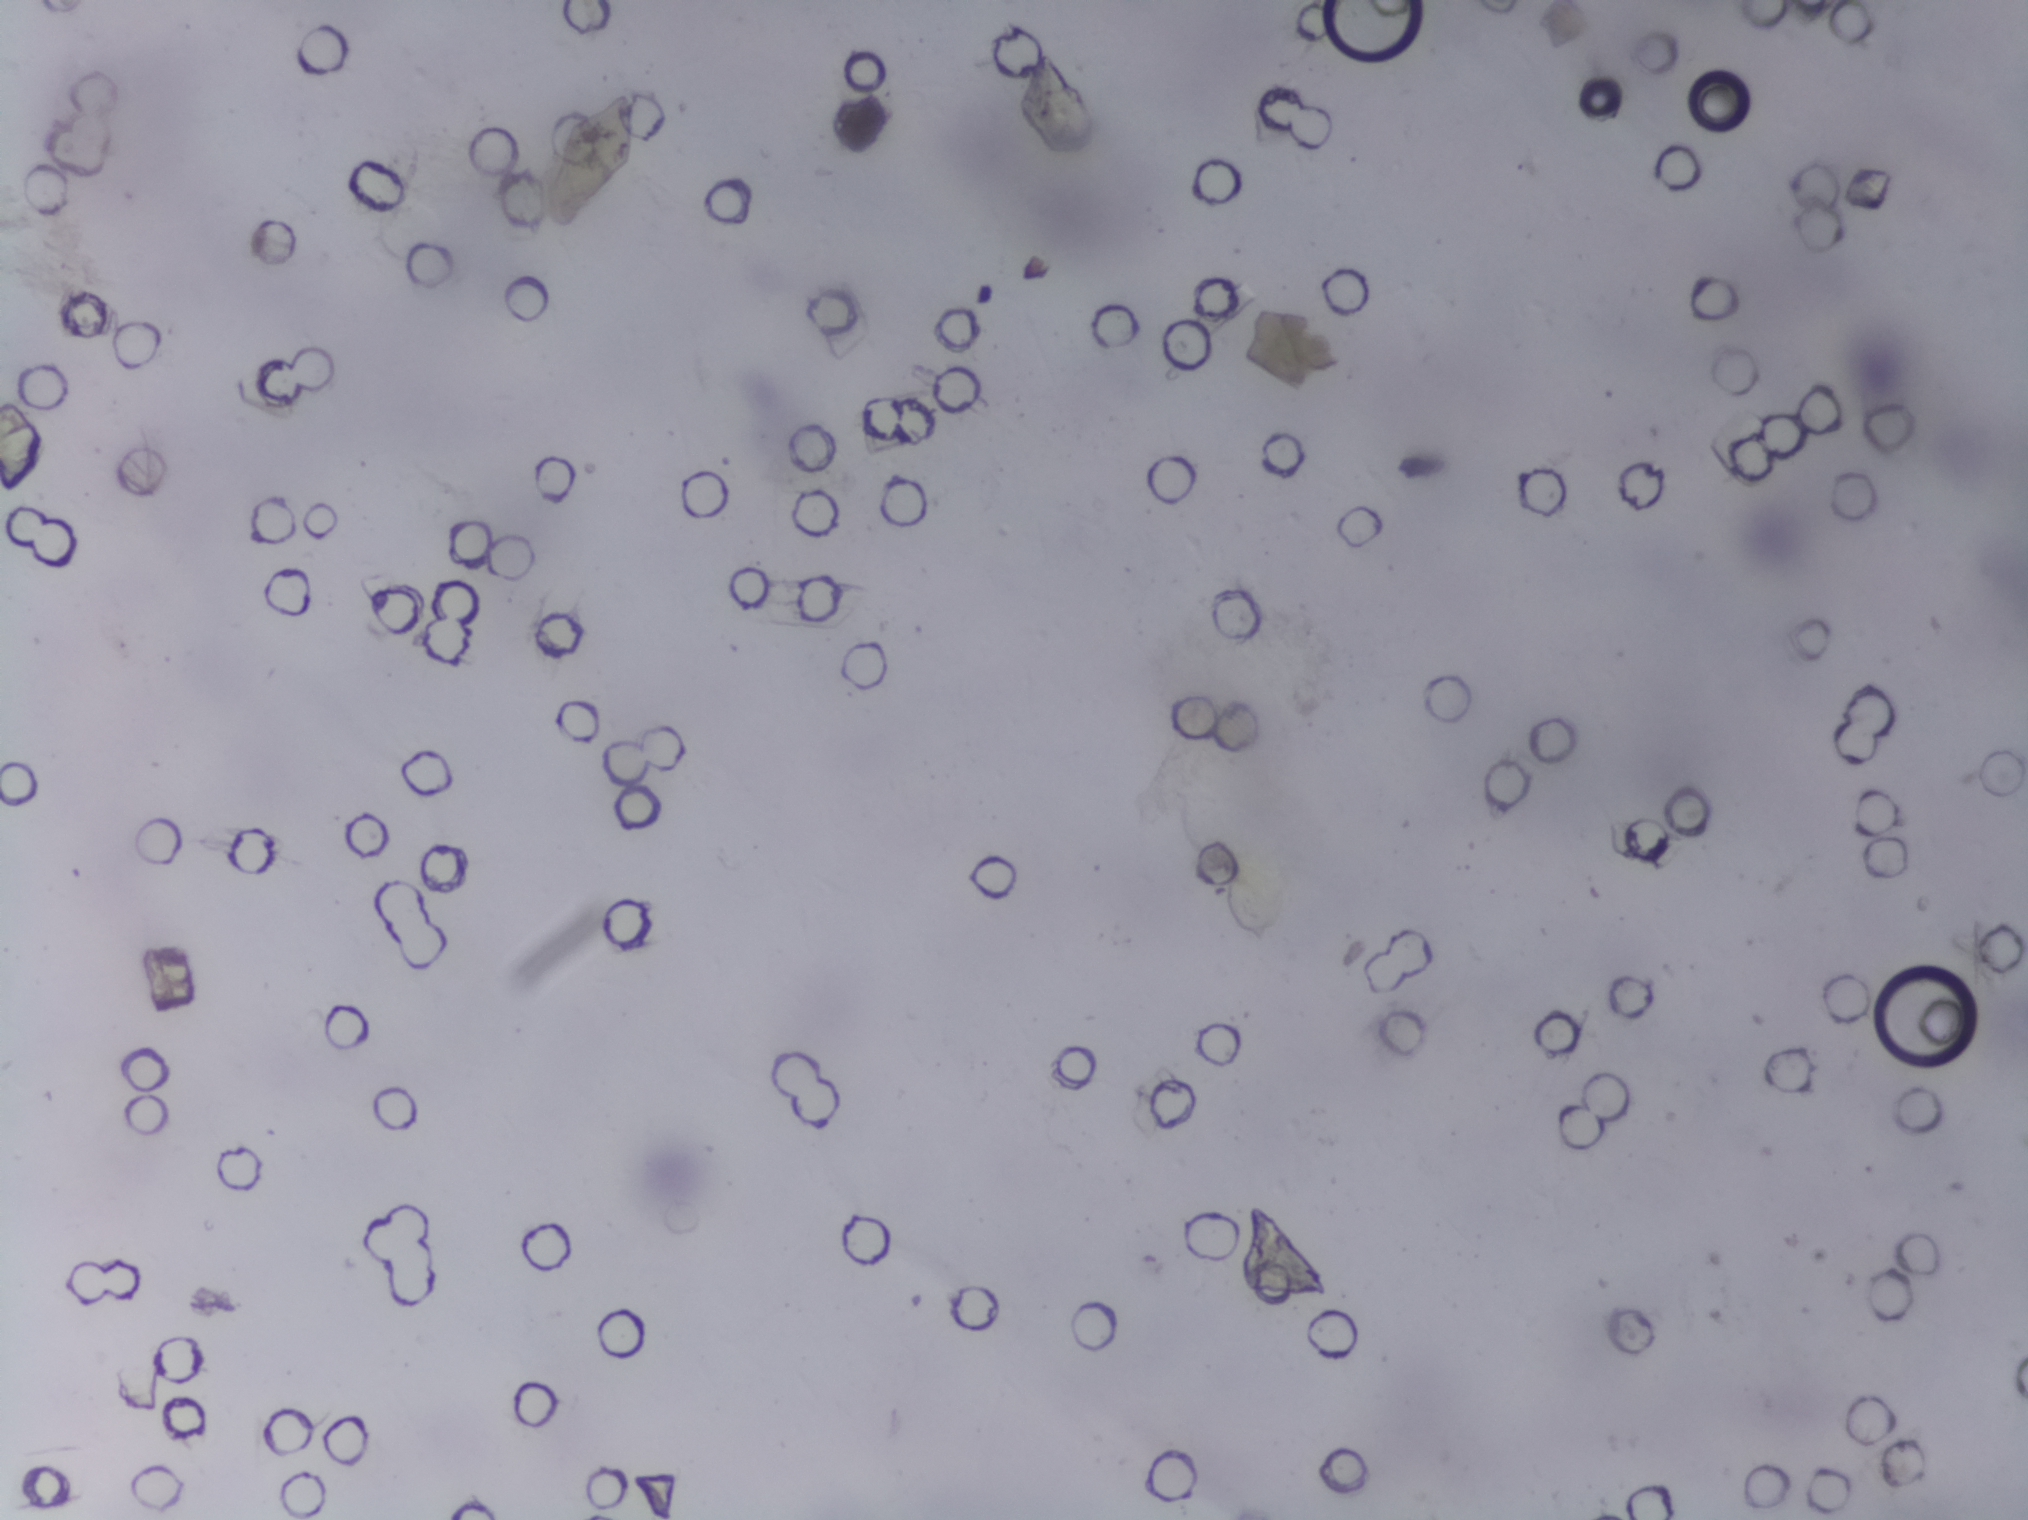
Urine filtration membrane under a 4× objective, photographed by an automated digital microscope.
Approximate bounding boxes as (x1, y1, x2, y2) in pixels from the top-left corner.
Schistosoma eggs: none outlined.